One field of view of a urine filter membrane, 4× objective, 2028 × 1520 pixels.
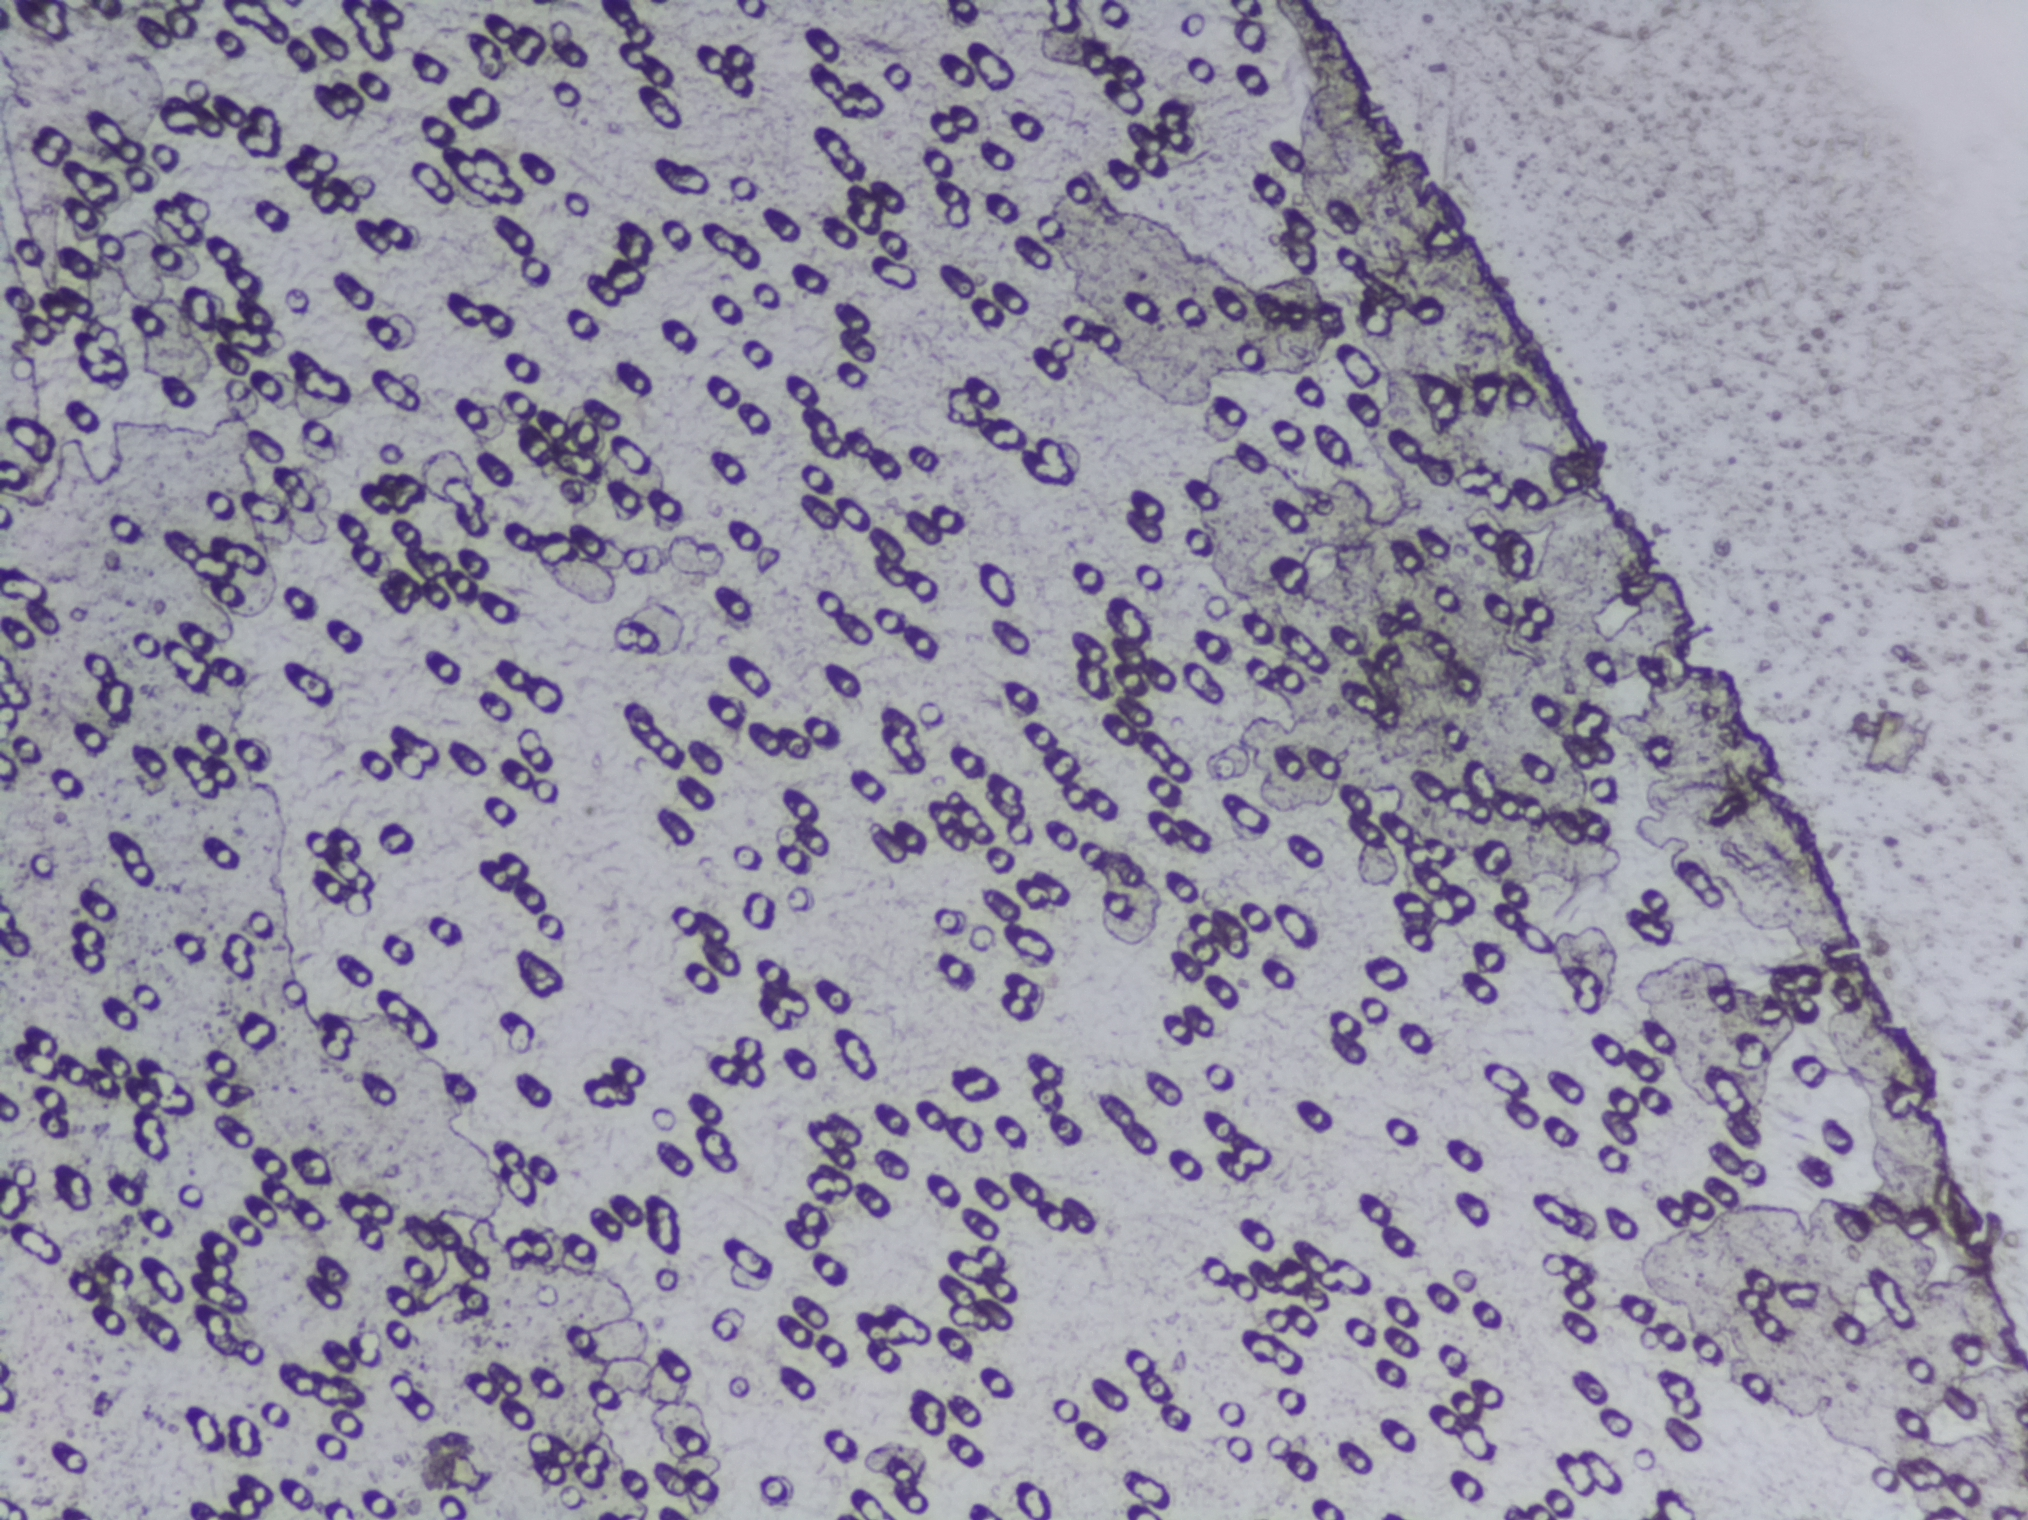
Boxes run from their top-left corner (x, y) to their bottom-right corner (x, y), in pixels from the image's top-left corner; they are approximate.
Schistosoma eggs: none outlined.